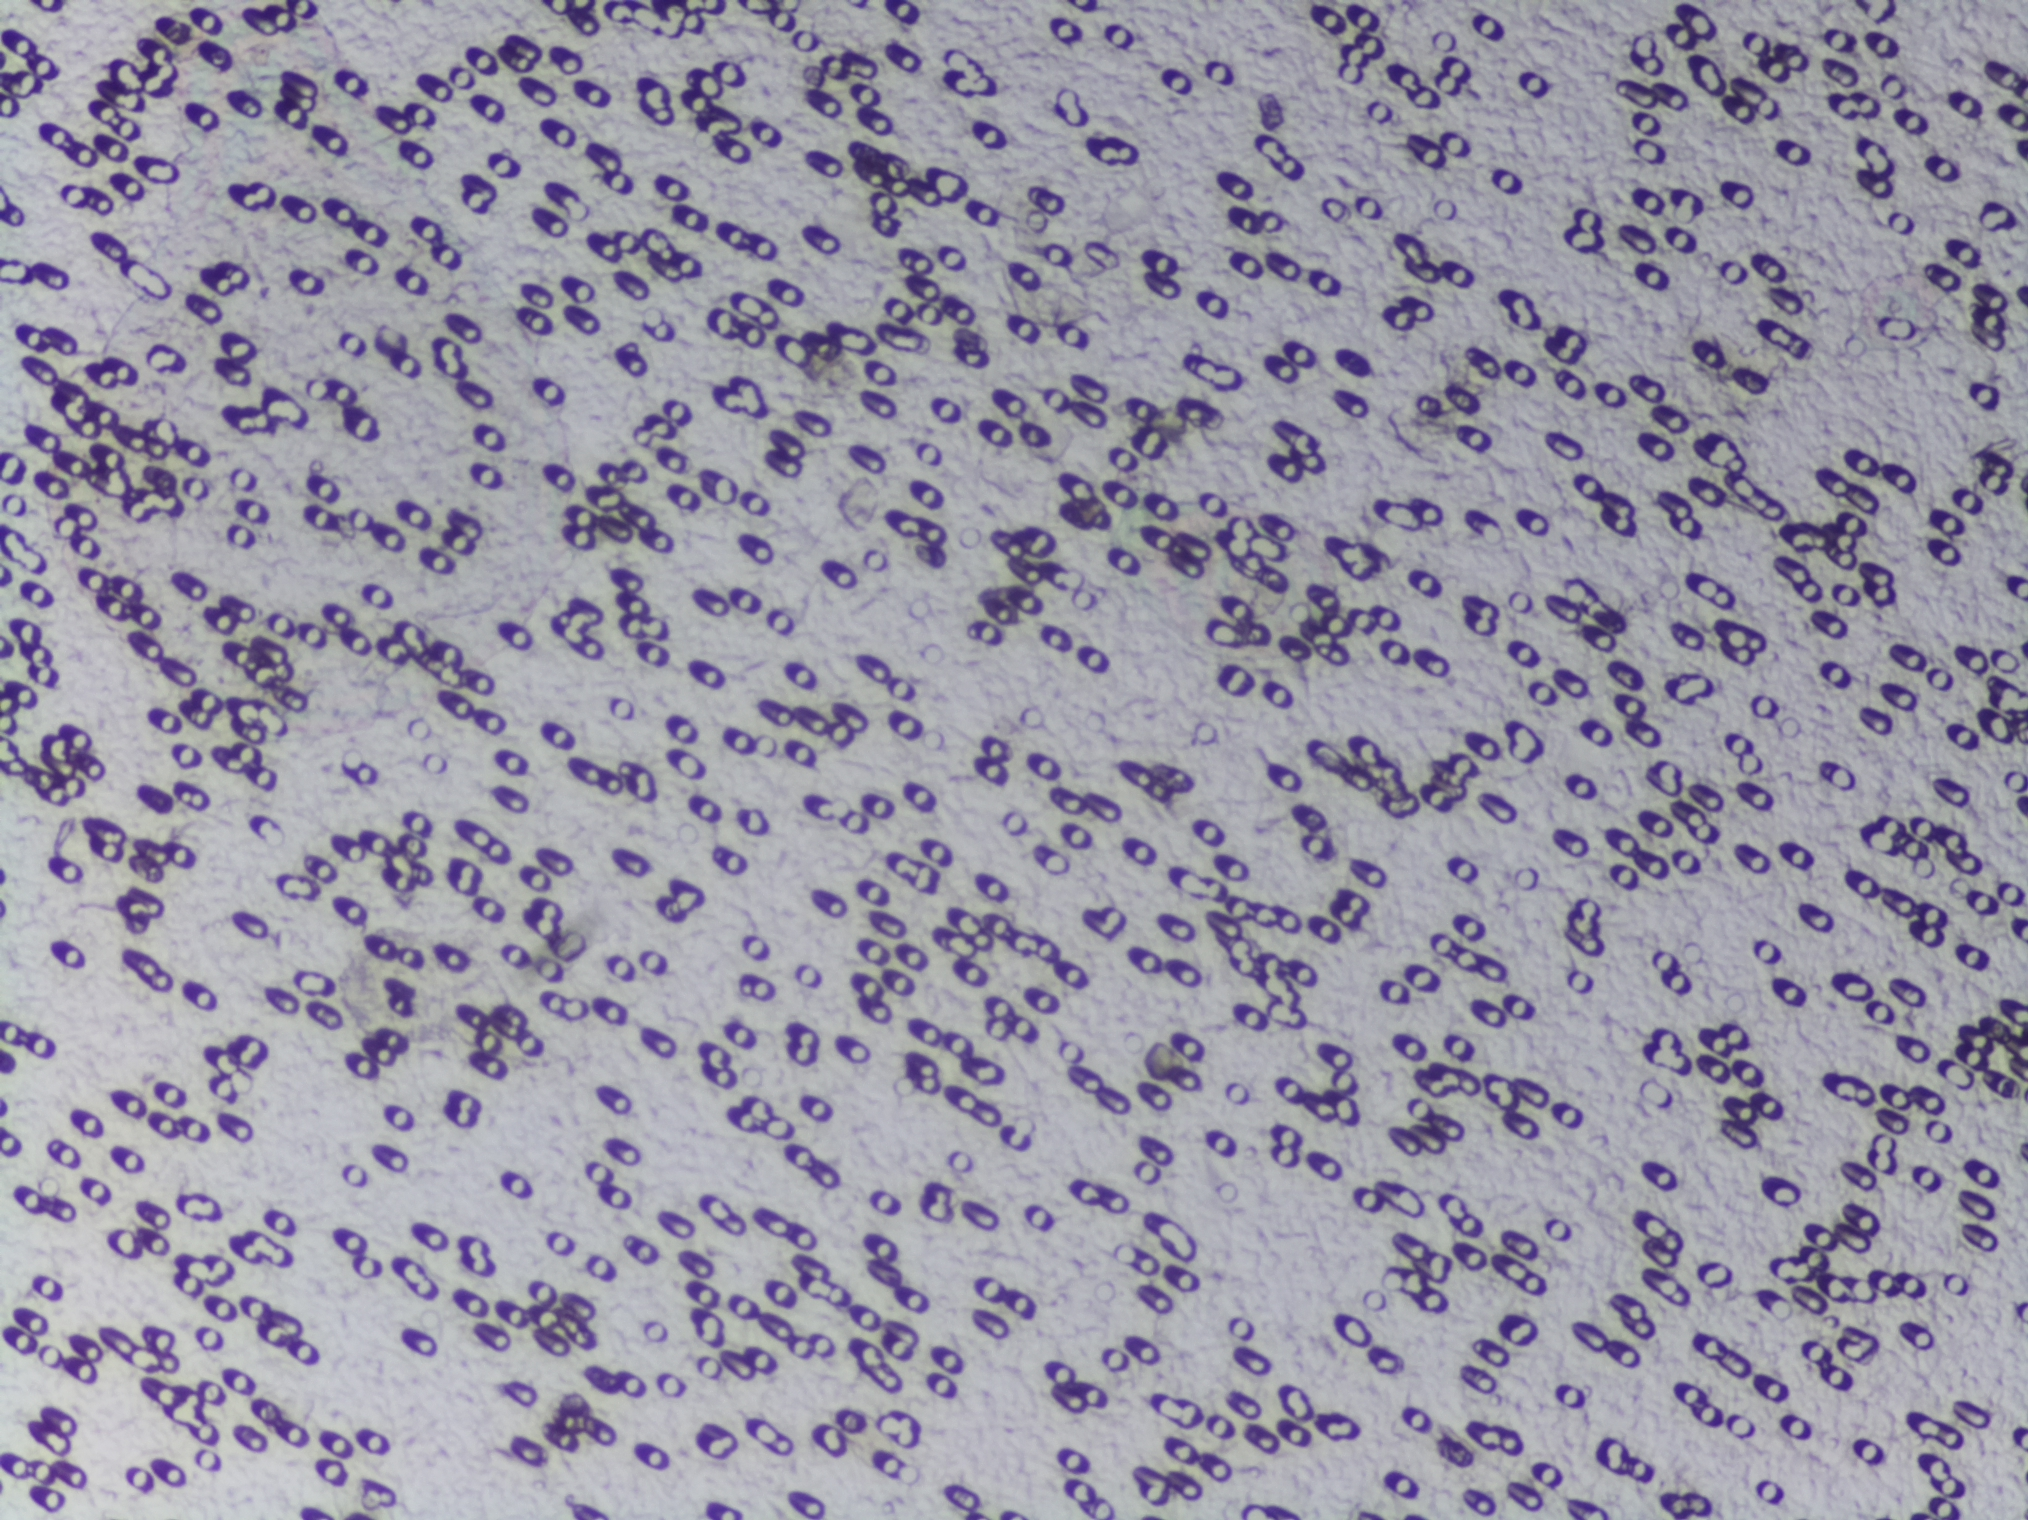
Microscope photograph (4× objective) of a membrane that a urine sample was filtered through.
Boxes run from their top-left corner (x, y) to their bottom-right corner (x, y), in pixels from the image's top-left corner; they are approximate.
No Schistosoma egg is outlined in this image's expert annotation.